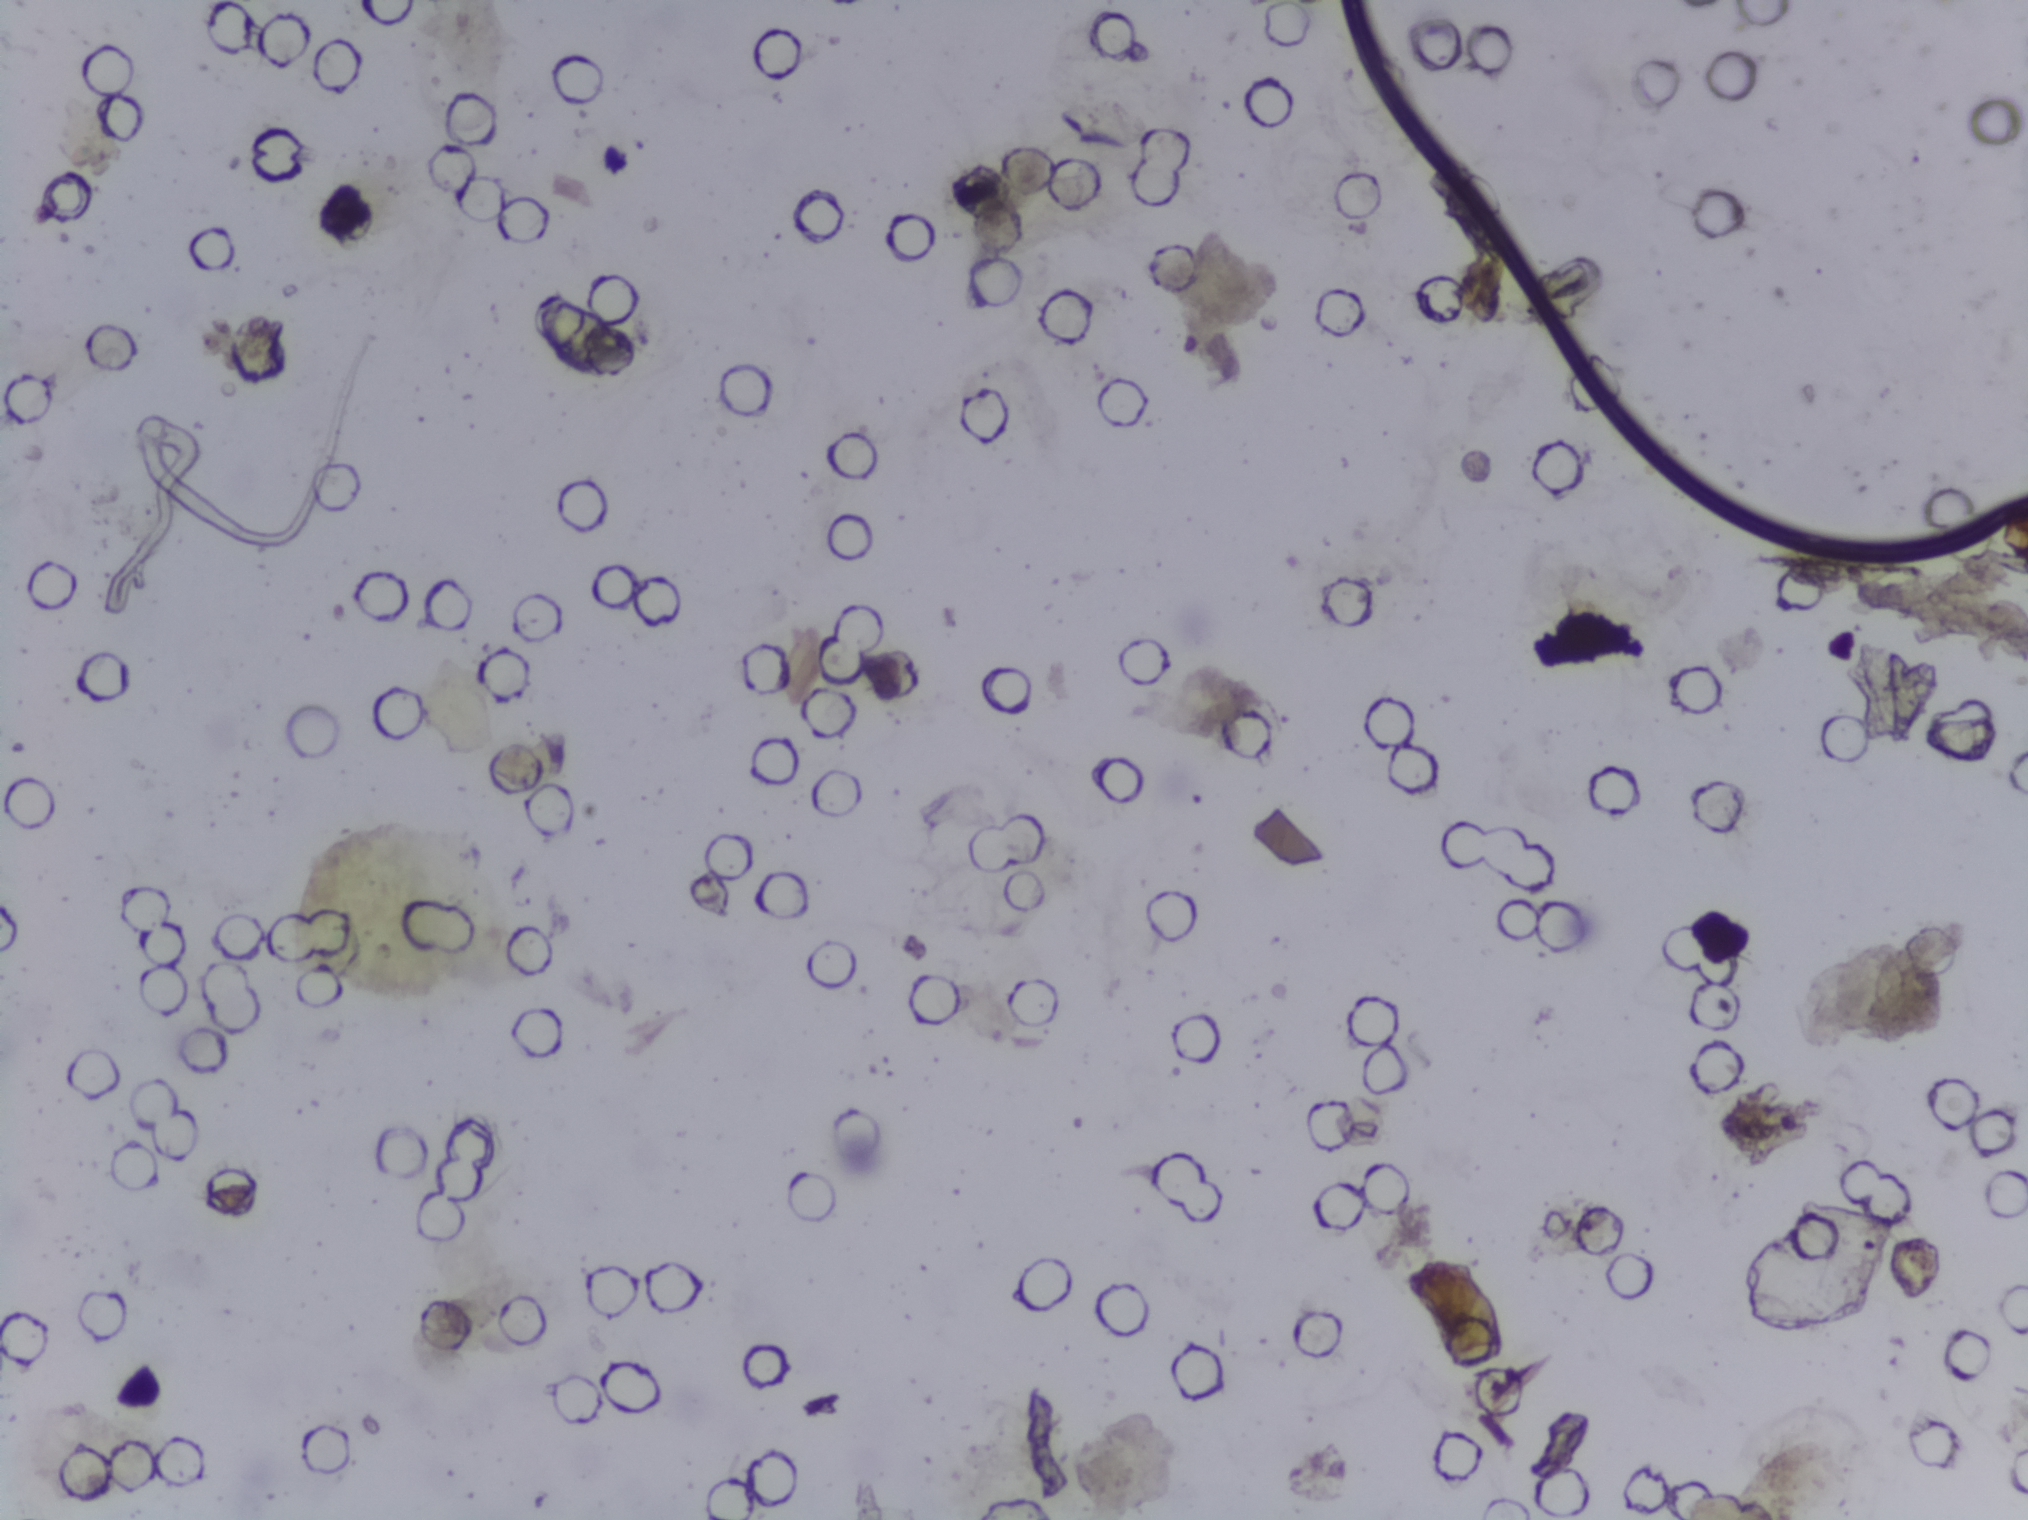
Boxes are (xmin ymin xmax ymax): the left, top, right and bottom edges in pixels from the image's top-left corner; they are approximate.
No Schistosoma egg is outlined in this image's expert annotation.
One field of view of a urine filter membrane, 4× objective, 2028 × 1520 pixels.